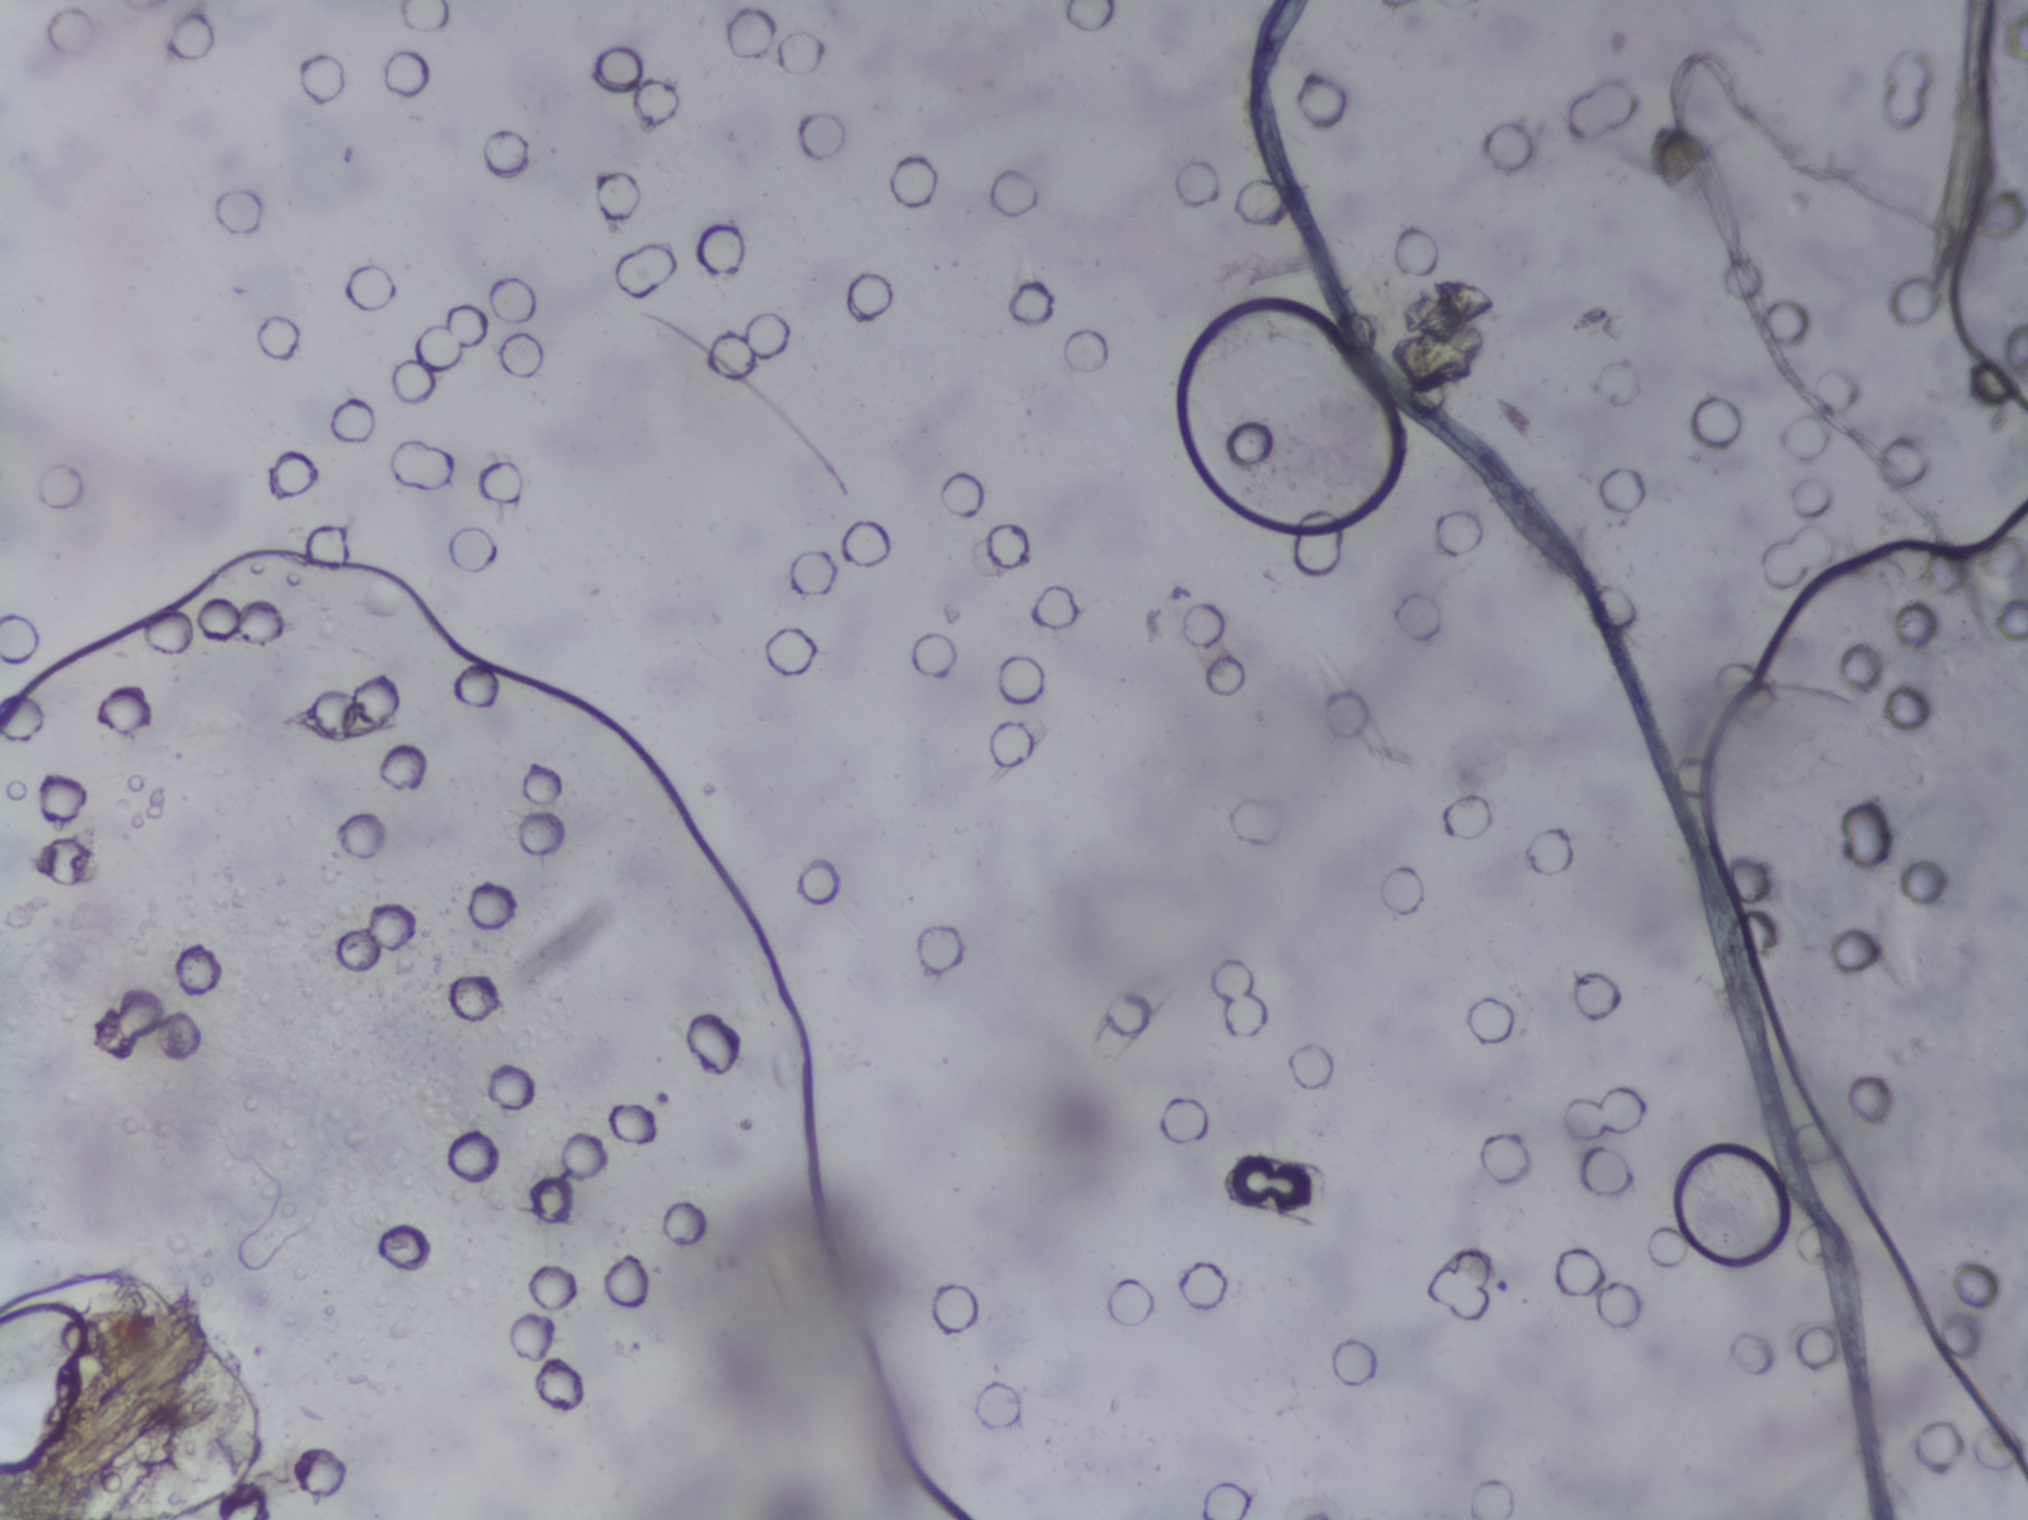
Microscope photograph (4× objective) of a membrane that a urine sample was filtered through.
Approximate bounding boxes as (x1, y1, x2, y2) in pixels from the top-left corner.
No Schistosoma egg is outlined in this image's expert annotation.